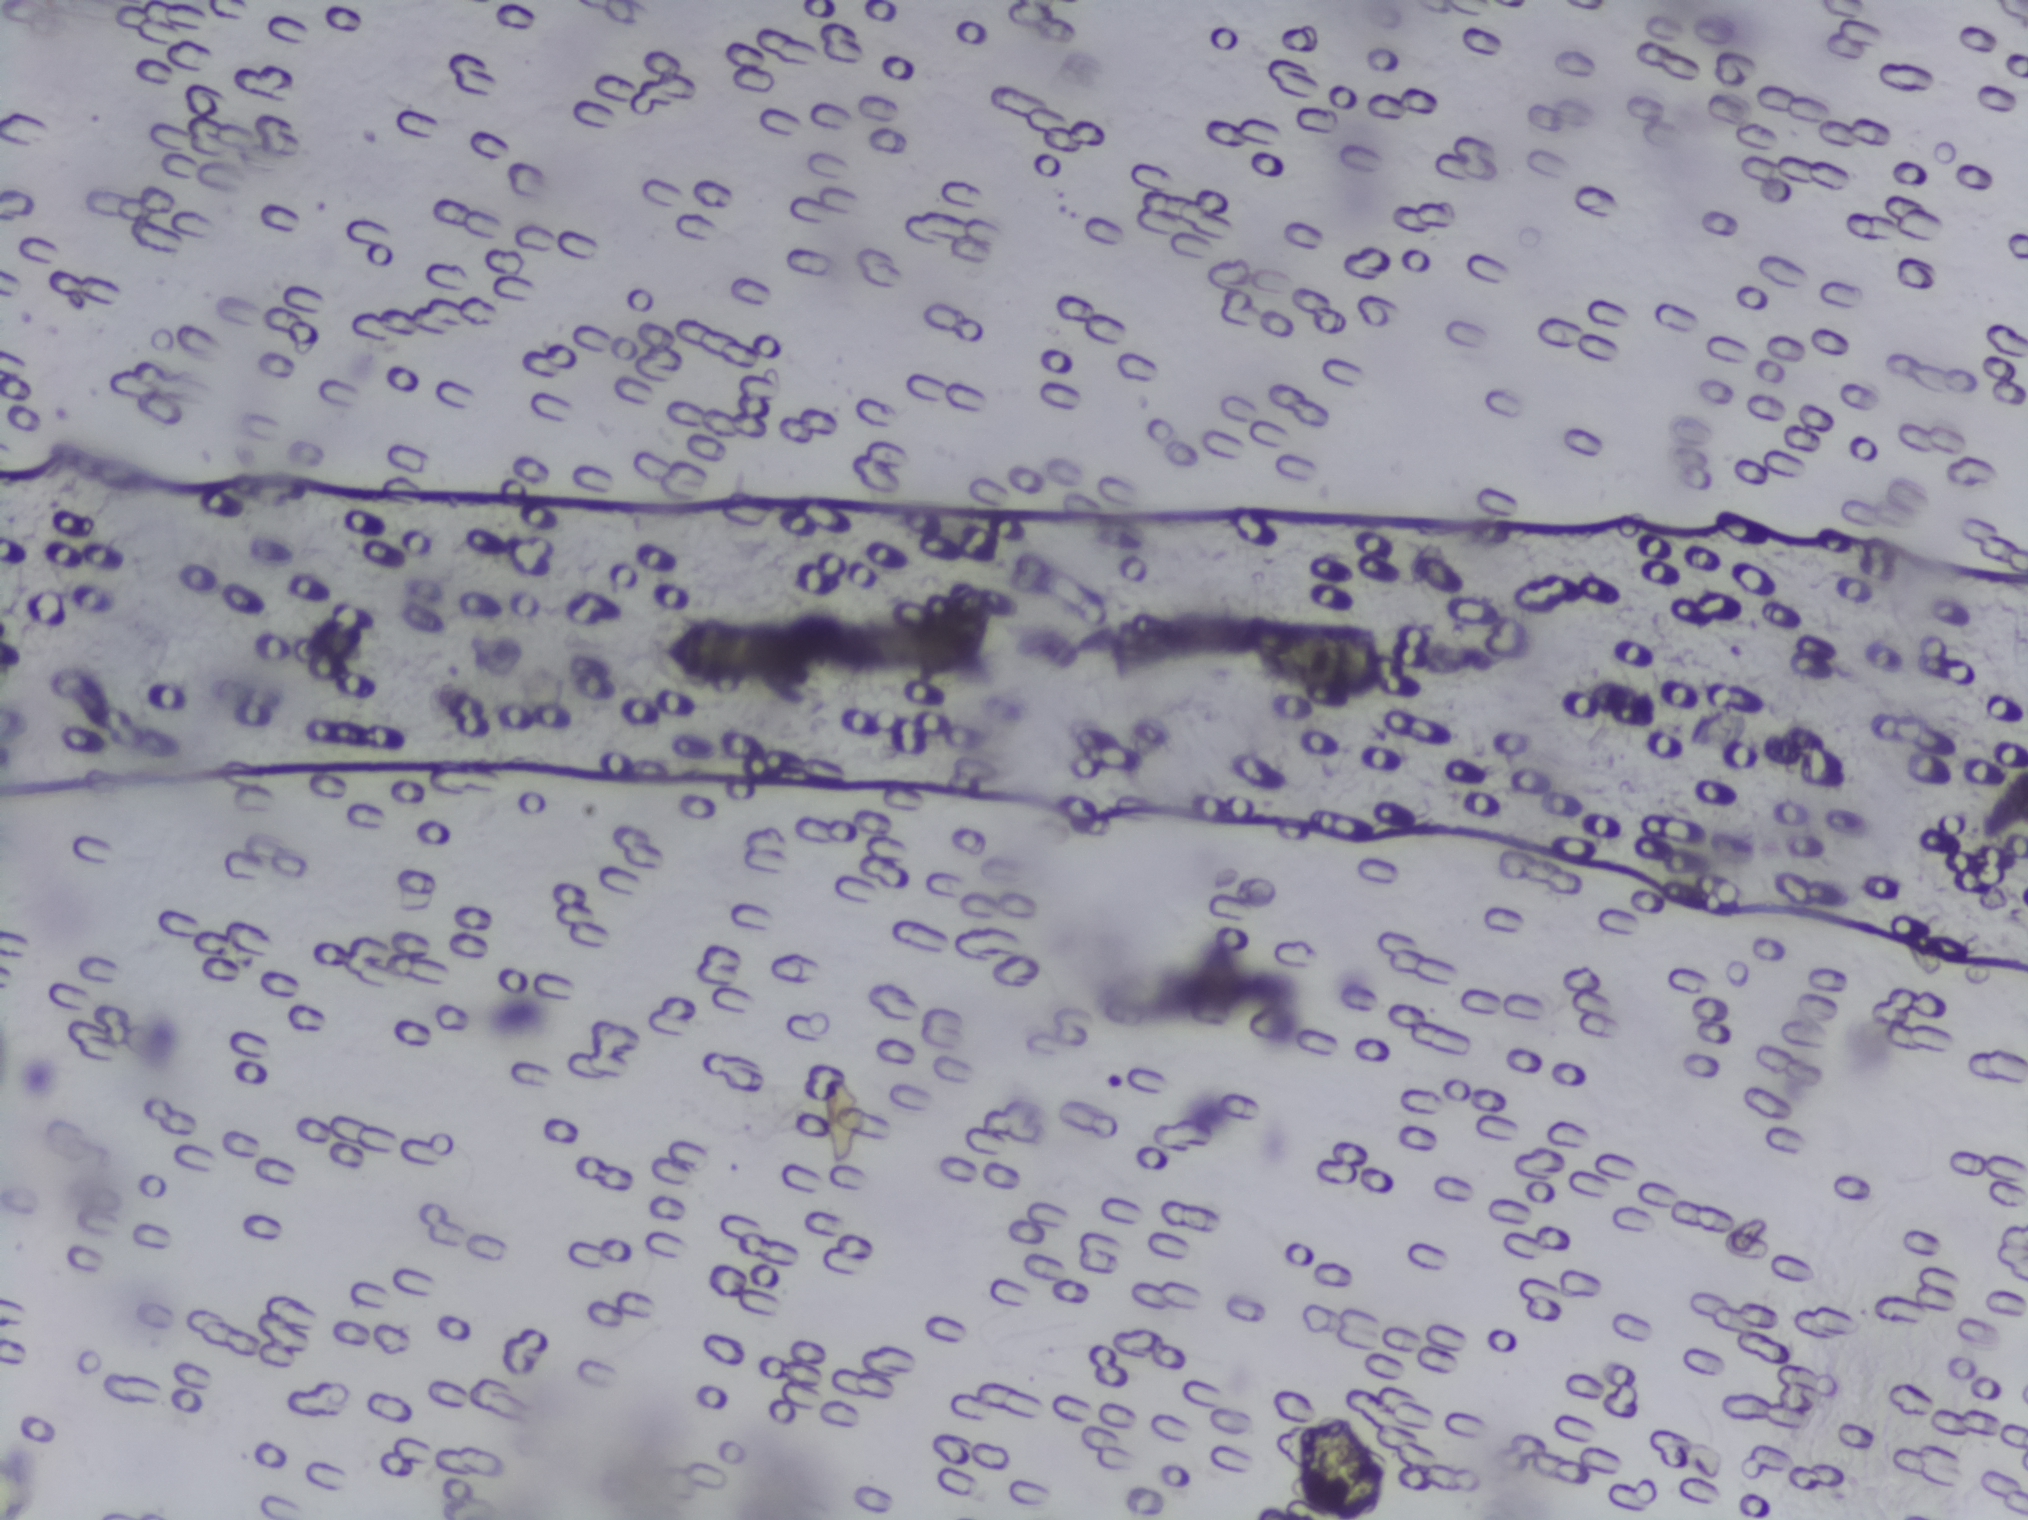
Urine filter membrane photographed through a 4× microscope objective.
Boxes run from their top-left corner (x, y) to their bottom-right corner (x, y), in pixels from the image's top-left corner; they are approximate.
Schistosoma eggs: none outlined.